Photograph from an automated digital microscope: urine filter membrane, 4× objective.
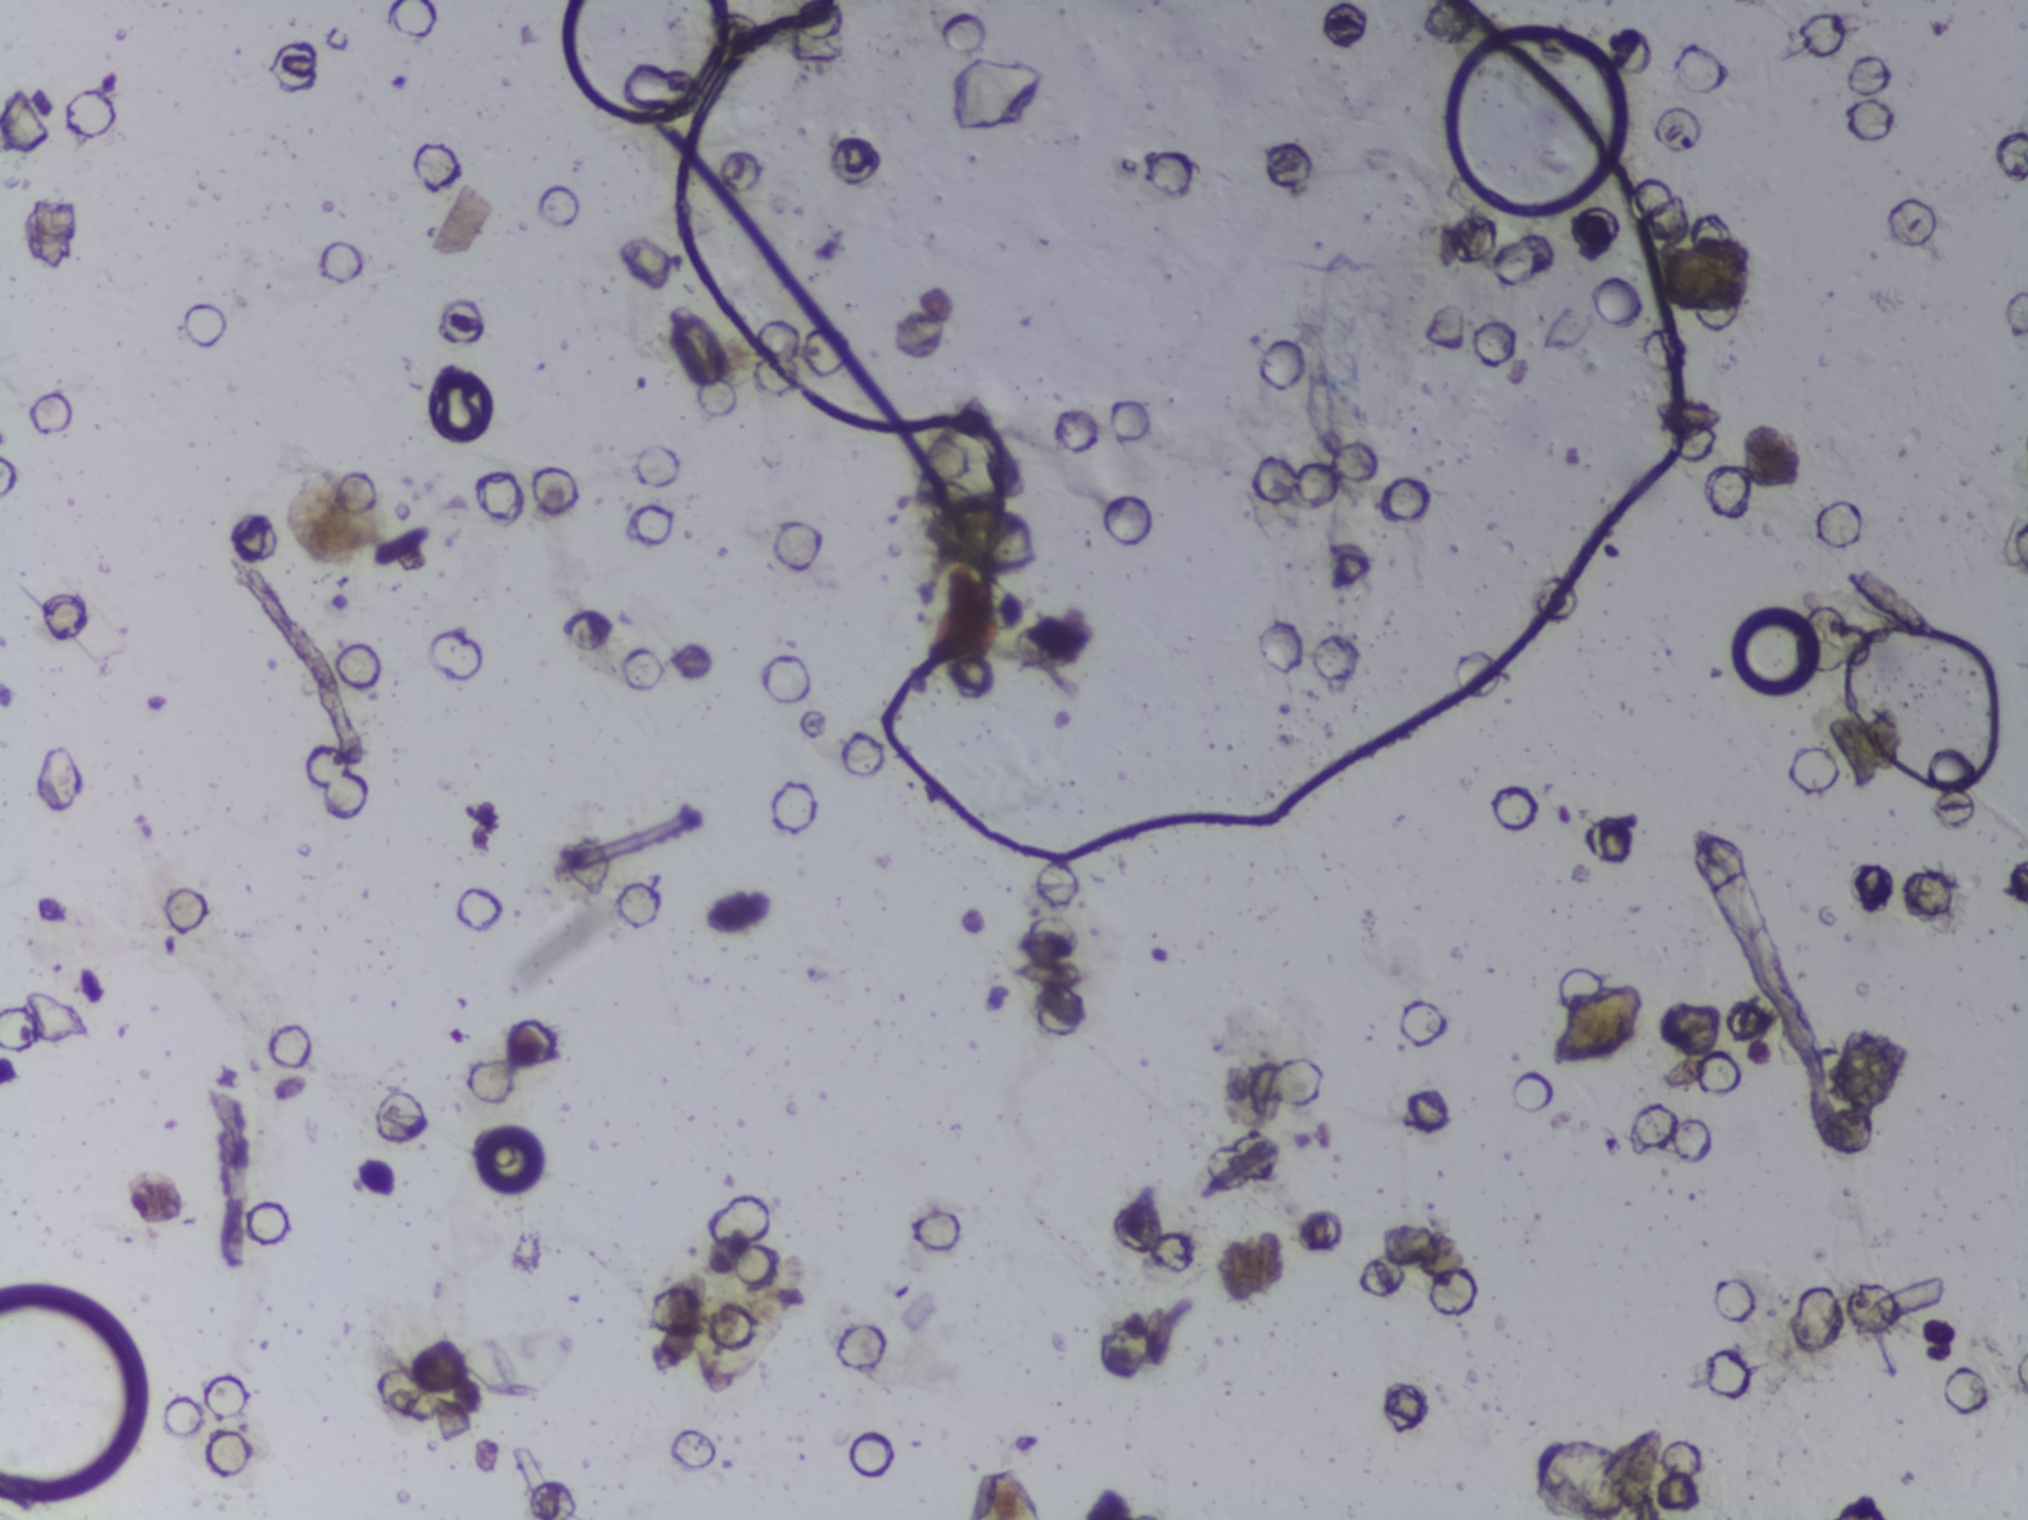
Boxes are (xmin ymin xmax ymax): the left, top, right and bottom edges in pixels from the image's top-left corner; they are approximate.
Schistosoma eggs are outlined in the expert annotation at (xmin=909 ymin=390 xmax=1020 ymax=581). Eggs that touch can end up inside the same outlined area.